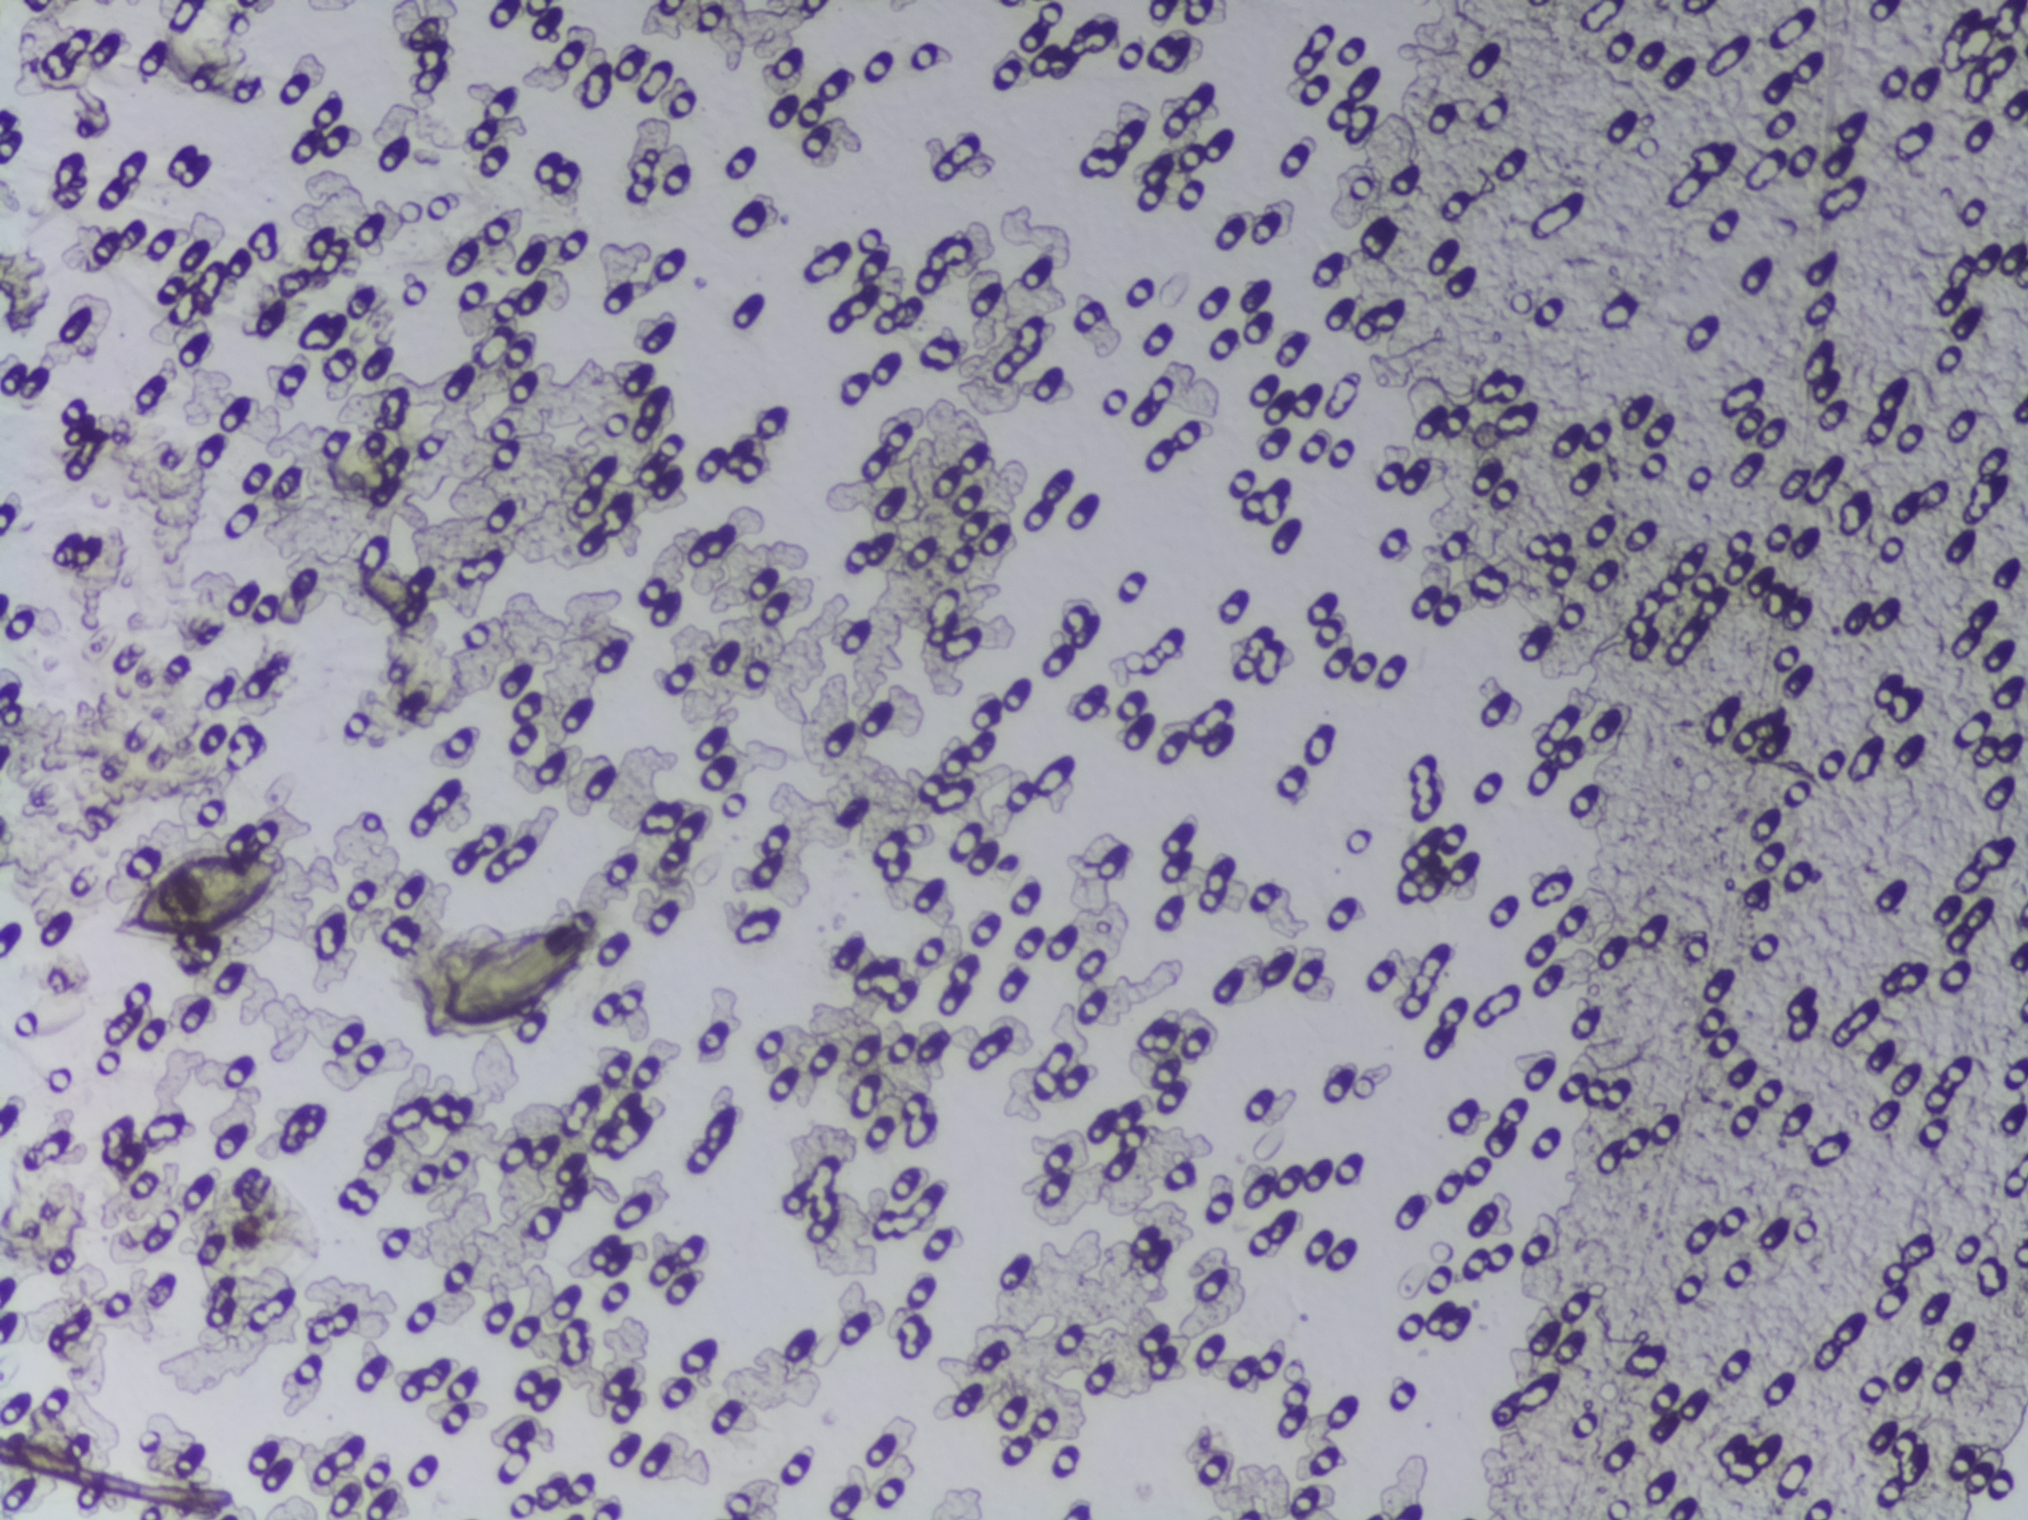
Urine filtration membrane under a 4× objective, photographed by an automated digital microscope. The field of view is about 1.5 mm × 1.1 mm.
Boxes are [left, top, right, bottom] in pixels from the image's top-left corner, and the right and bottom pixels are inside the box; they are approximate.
{"schistosoma_egg_areas_xyxy_px": [[112, 838, 289, 945], [408, 917, 608, 1038]]}
An outlined area can hold more than one egg.